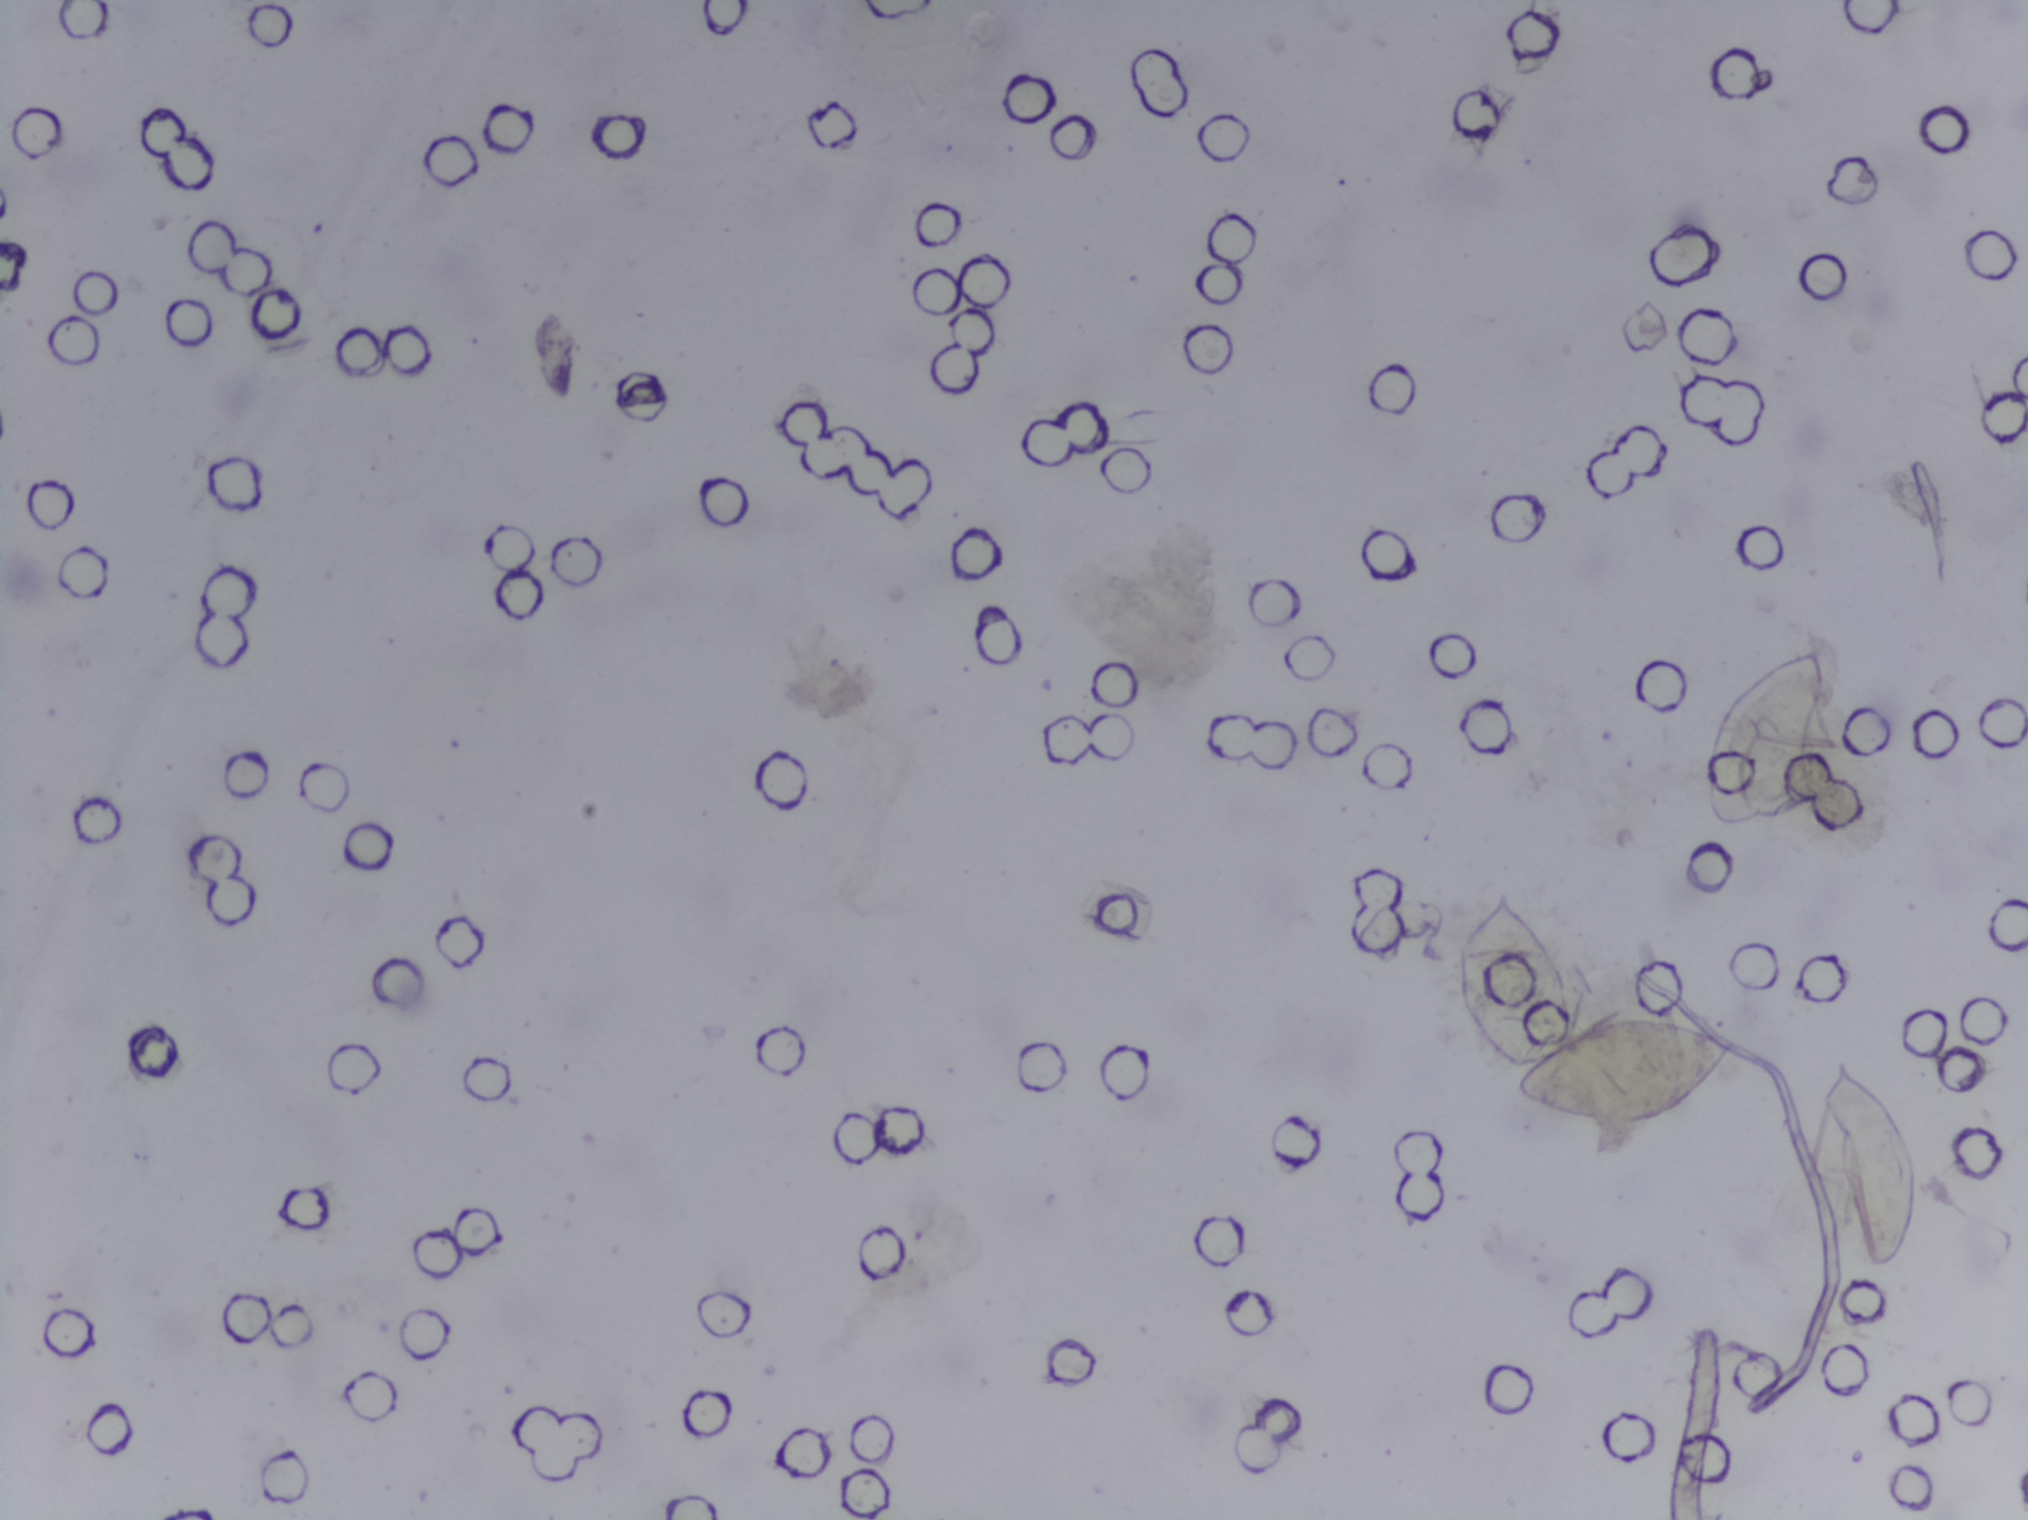
Urine filtration membrane under a 4× objective, photographed by an automated digital microscope.
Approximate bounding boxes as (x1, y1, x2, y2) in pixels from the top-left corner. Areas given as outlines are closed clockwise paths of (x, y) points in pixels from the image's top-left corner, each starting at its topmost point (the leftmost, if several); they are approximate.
Schistosoma egg areas, outlined: outline (1483, 871), (1494, 872), (1541, 913), (1581, 1021), (1595, 1014), (1657, 1014), (1721, 1027), (1741, 1044), (1727, 1084), (1674, 1127), (1654, 1132), (1560, 1126), (1524, 1107), (1516, 1081), (1486, 1064), (1467, 1037), (1439, 967), (1444, 923), (1465, 884); box (1696, 648, 1849, 843); box (1805, 1044, 1924, 1275). A single outlined area may contain several eggs.